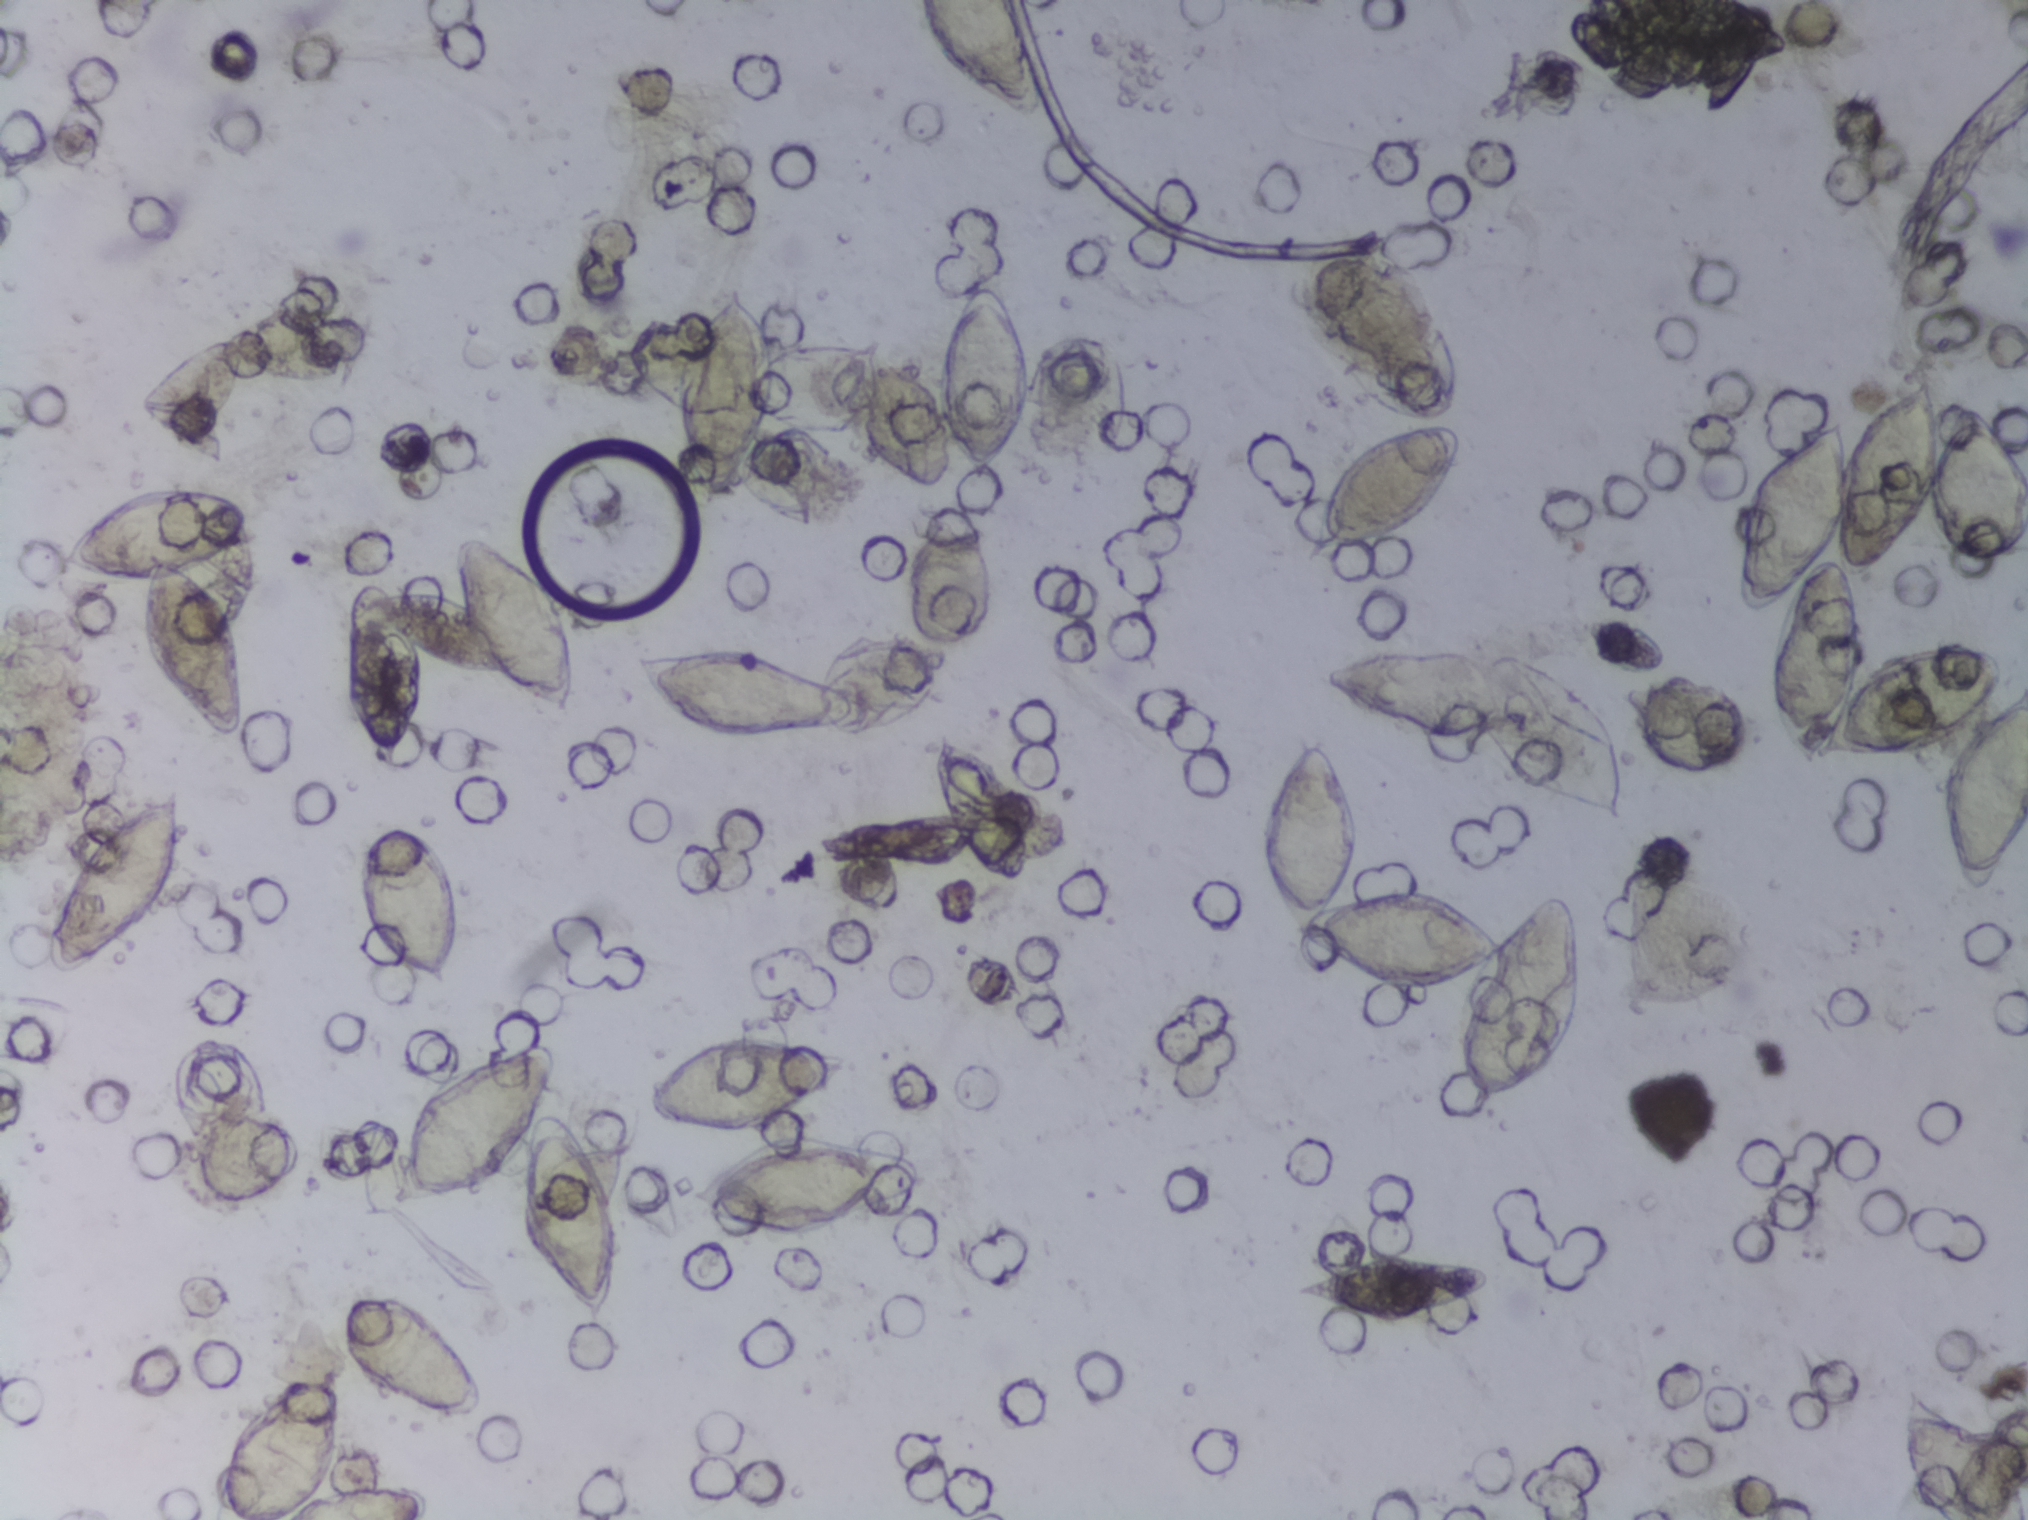
Urine filter membrane photographed through a 4× microscope objective.
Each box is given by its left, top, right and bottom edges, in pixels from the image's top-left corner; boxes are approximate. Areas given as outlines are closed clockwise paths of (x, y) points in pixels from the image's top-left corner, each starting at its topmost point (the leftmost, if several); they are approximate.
20 areas of this image are outlined as Schistosoma eggs, from left to right: box (left=41, top=784, right=186, bottom=979); box (left=44, top=483, right=253, bottom=740); box (left=217, top=1356, right=433, bottom=1519) (reaching the bottom edge of the frame); box (left=337, top=1288, right=484, bottom=1429); box (left=341, top=531, right=573, bottom=780); box (left=356, top=819, right=463, bottom=987); outline (527, 1039), (553, 1039), (563, 1048), (570, 1077), (560, 1108), (571, 1112), (600, 1155), (621, 1212), (610, 1316), (599, 1337), (573, 1323), (530, 1267), (517, 1231), (522, 1160), (455, 1198), (395, 1211), (384, 1200), (397, 1130), (412, 1100), (441, 1078); outline (955, 493), (970, 507), (989, 546), (990, 620), (973, 643), (950, 649), (950, 683), (900, 730), (825, 730), (723, 748), (692, 740), (659, 716), (637, 687), (630, 652), (750, 641), (821, 667), (842, 640), (859, 632), (911, 631), (908, 549), (923, 522); box (left=647, top=1034, right=928, bottom=1235); box (left=667, top=277, right=778, bottom=506); outline (945, 724), (986, 749), (1025, 801), (1036, 833), (1033, 880), (999, 888), (968, 863), (943, 873), (890, 873), (819, 858), (814, 838), (840, 819), (868, 823), (857, 818), (934, 806), (929, 762); box (left=855, top=277, right=1035, bottom=493); box (left=913, top=0, right=1039, bottom=115) (reaching the top edge of the frame); outline (1319, 737), (1330, 742), (1352, 784), (1361, 825), (1344, 895), (1382, 881), (1414, 880), (1446, 888), (1501, 927), (1545, 888), (1563, 886), (1578, 895), (1586, 967), (1570, 1047), (1540, 1083), (1499, 1103), (1484, 1120), (1467, 1112), (1460, 1084), (1464, 984), (1419, 1000), (1381, 995), (1325, 954), (1300, 948), (1282, 928), (1258, 819), (1280, 767) (eggs clustered together); box (left=1290, top=1247, right=1500, bottom=1325); box (left=1293, top=238, right=1462, bottom=567); box (left=1322, top=643, right=1628, bottom=822); box (left=1566, top=0, right=1794, bottom=109) (reaching the top edge of the frame); outline (1918, 375), (1932, 380), (1942, 442), (1951, 398), (1983, 406), (2017, 440), (2027, 466), (2027, 528), (1994, 566), (1974, 568), (1948, 552), (1930, 503), (1891, 563), (1854, 577), (1861, 616), (1853, 681), (1881, 657), (1933, 641), (1994, 650), (2006, 675), (2000, 705), (2027, 681), (2027, 827), (1999, 876), (1978, 893), (1958, 884), (1937, 801), (1952, 757), (1977, 729), (1922, 755), (1801, 768), (1776, 737), (1766, 697), (1768, 649), (1779, 610), (1749, 615), (1737, 596), (1737, 537), (1763, 467), (1844, 416), (1850, 440), (1872, 405) (eggs clustered together; reaching the right edge of the frame); box (left=1899, top=1383, right=2027, bottom=1519) (reaching the right and bottom edges of the frame). The marked pixels themselves, not the boxes and the outlines around them, cover about 18% of the image. An outlined area can hold more than one egg. A marked egg may occasionally be S. mansoni rather than S. haematobium.